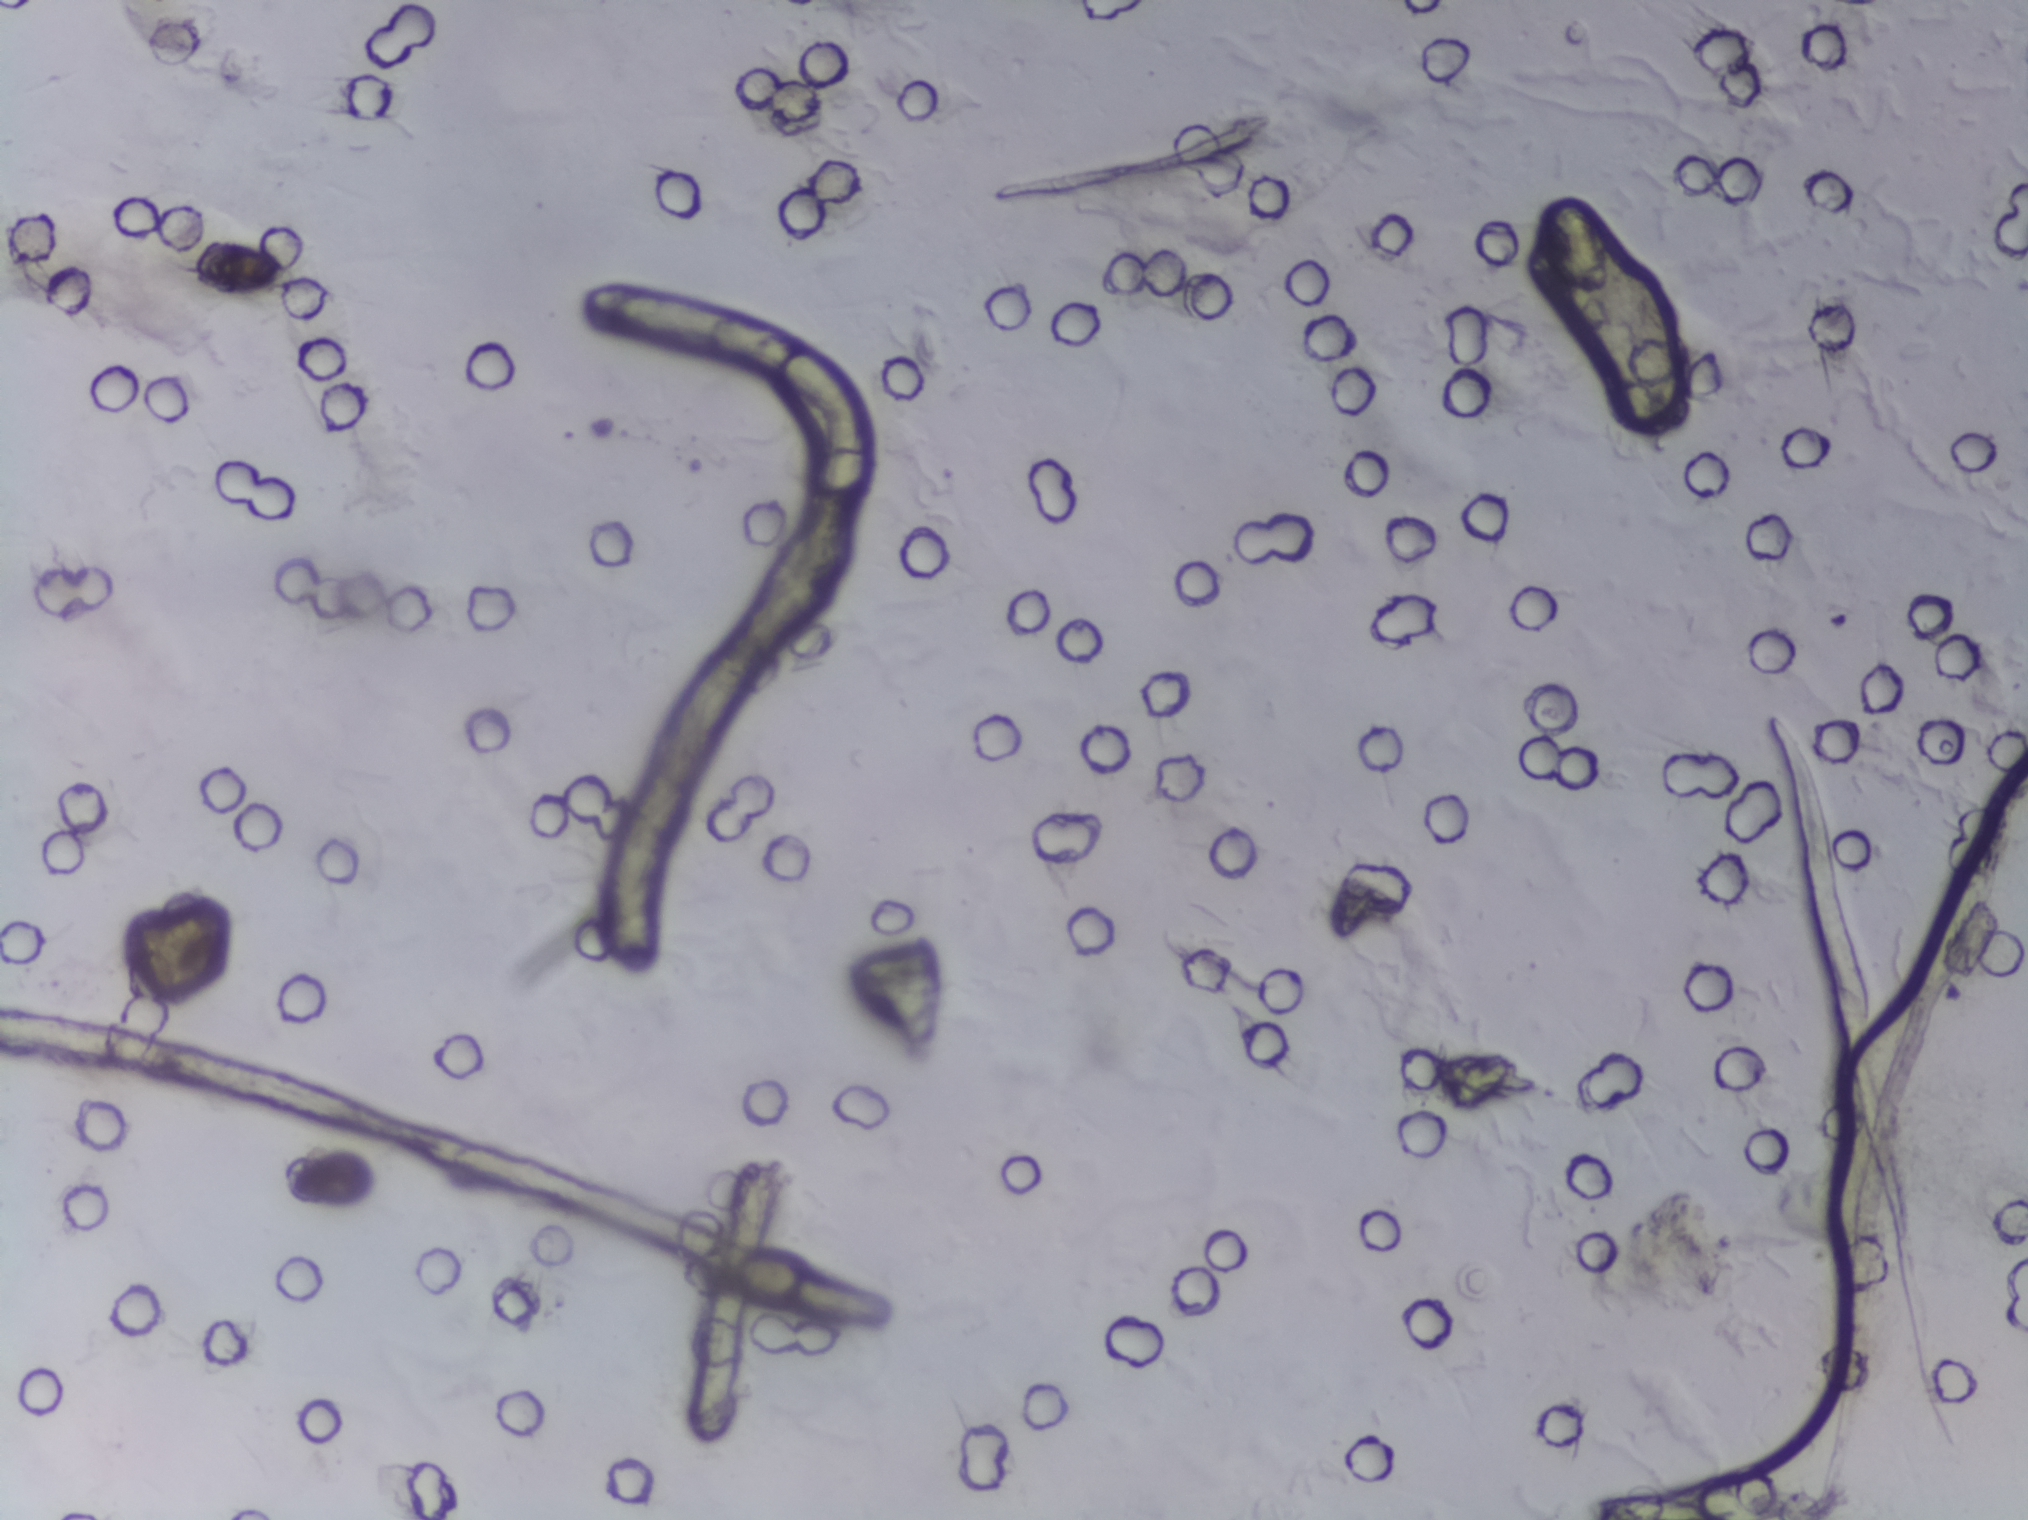
One field of view of a urine filter membrane, 4× objective, 2028 × 1520 pixels.
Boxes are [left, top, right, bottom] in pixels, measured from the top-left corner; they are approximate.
No Schistosoma egg is outlined in this image's expert annotation.